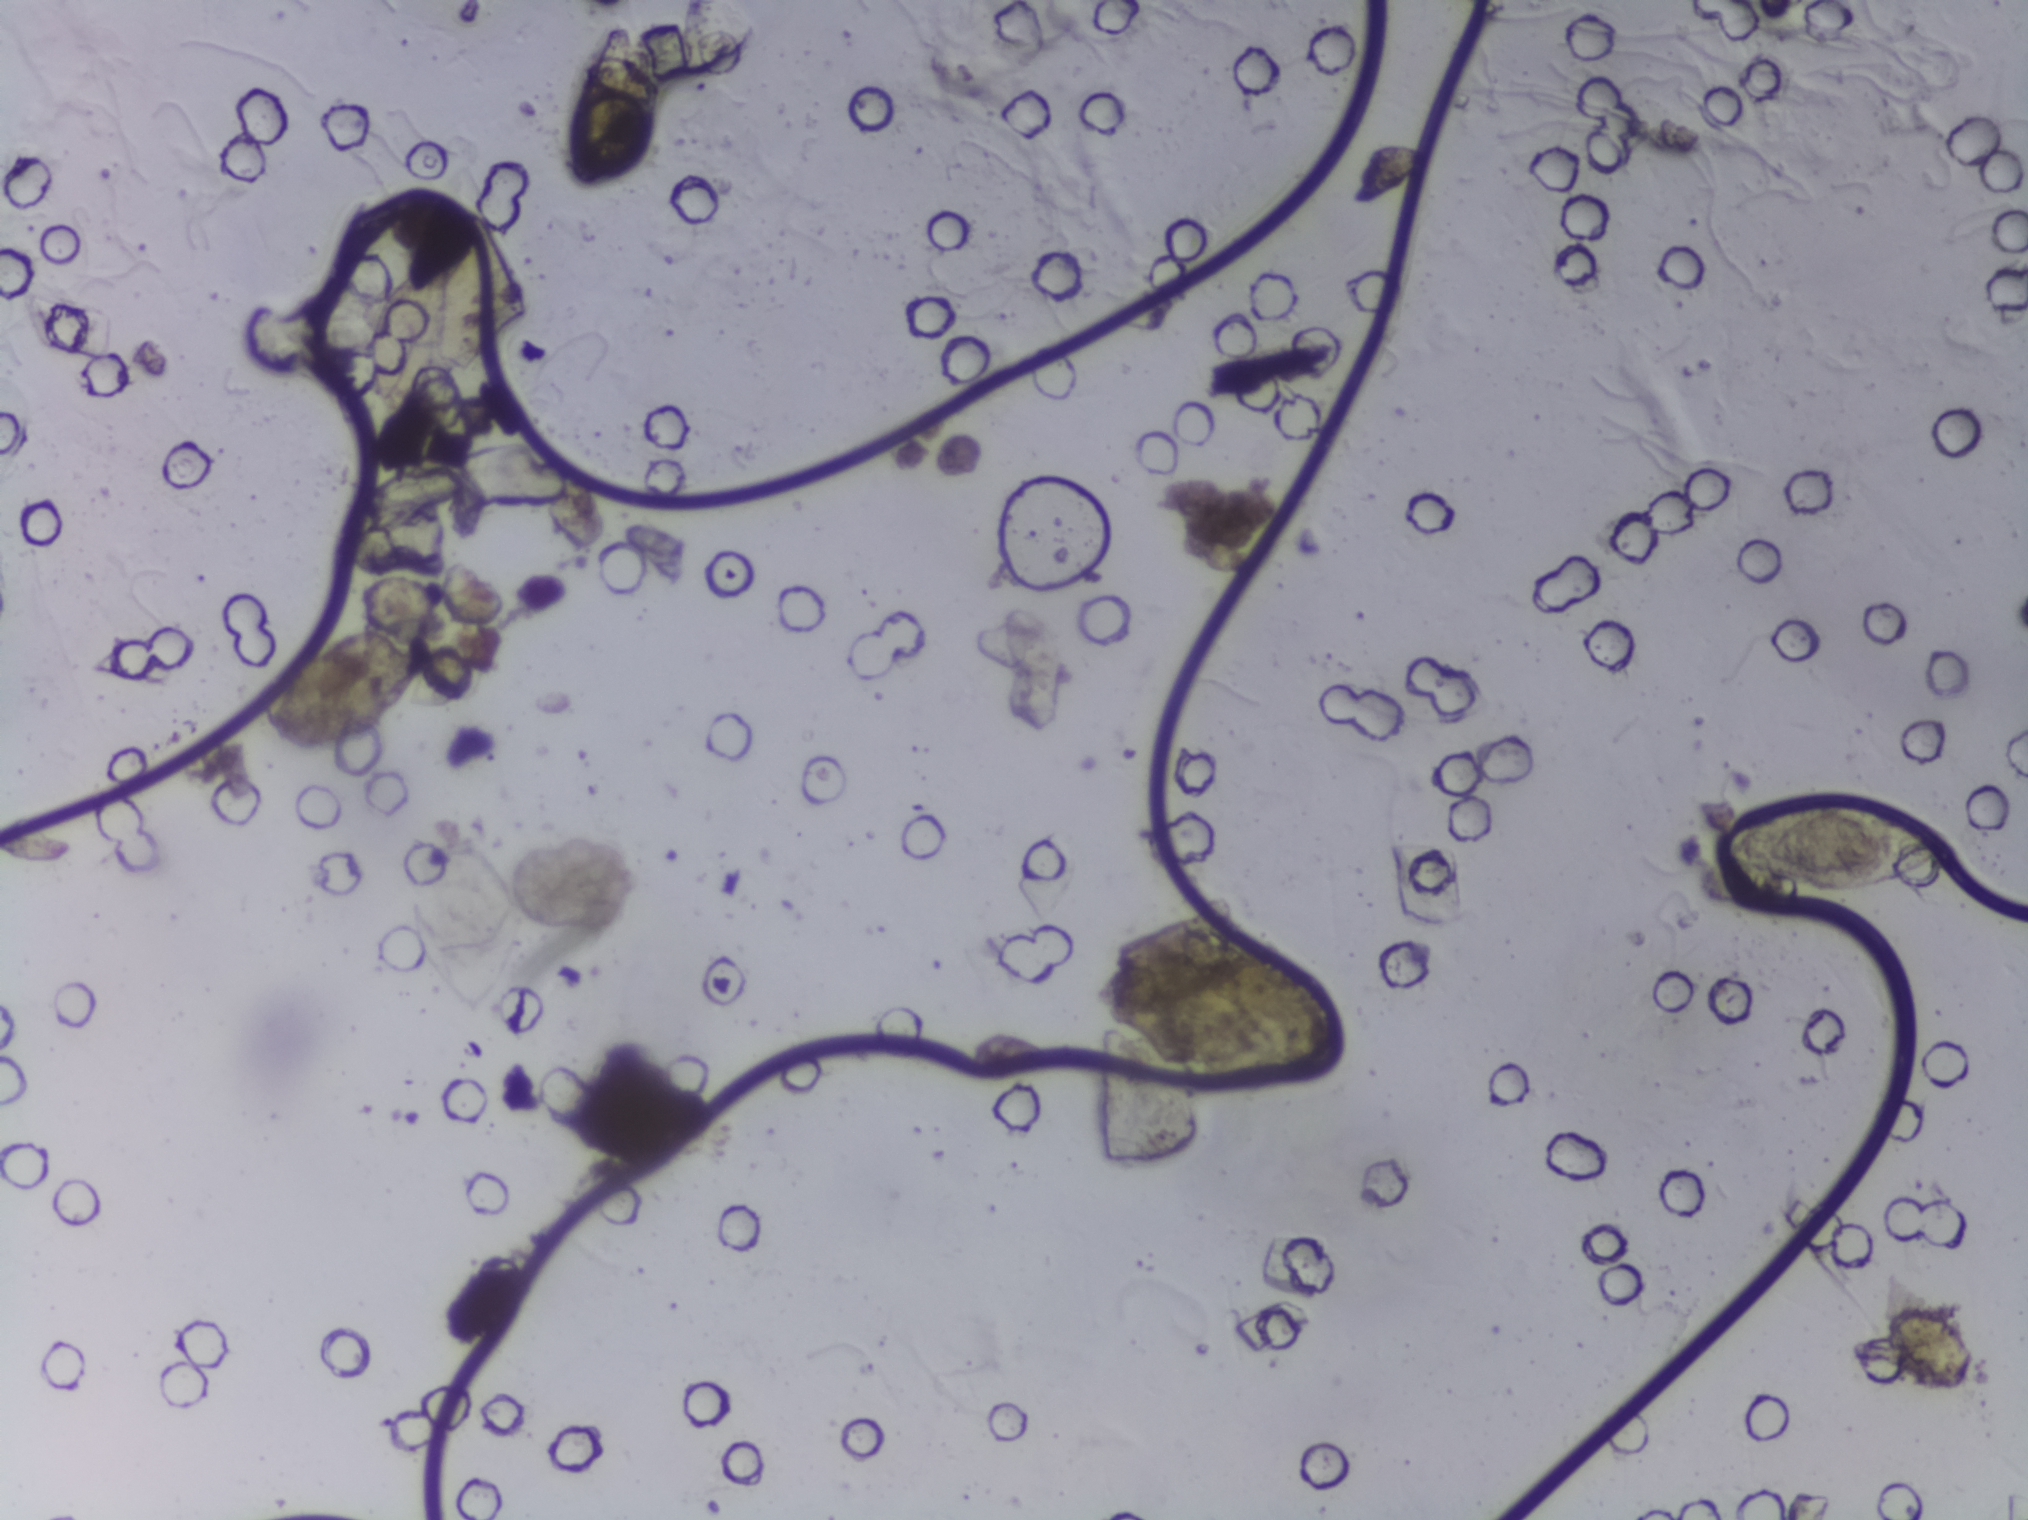
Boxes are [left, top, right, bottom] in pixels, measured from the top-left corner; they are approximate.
Schistosoma eggs are outlined in two areas of this image, listed from left to right: [408, 819, 523, 1025] and [1719, 801, 1953, 901]. About 1.1% of the image's pixels are marked (the marked pixels themselves, not the boxes around them). A single outlined area may contain several eggs.
Photograph from an automated digital microscope: urine filter membrane, 4× objective. The image covers about 1.5 × 1.1 mm of the membrane.